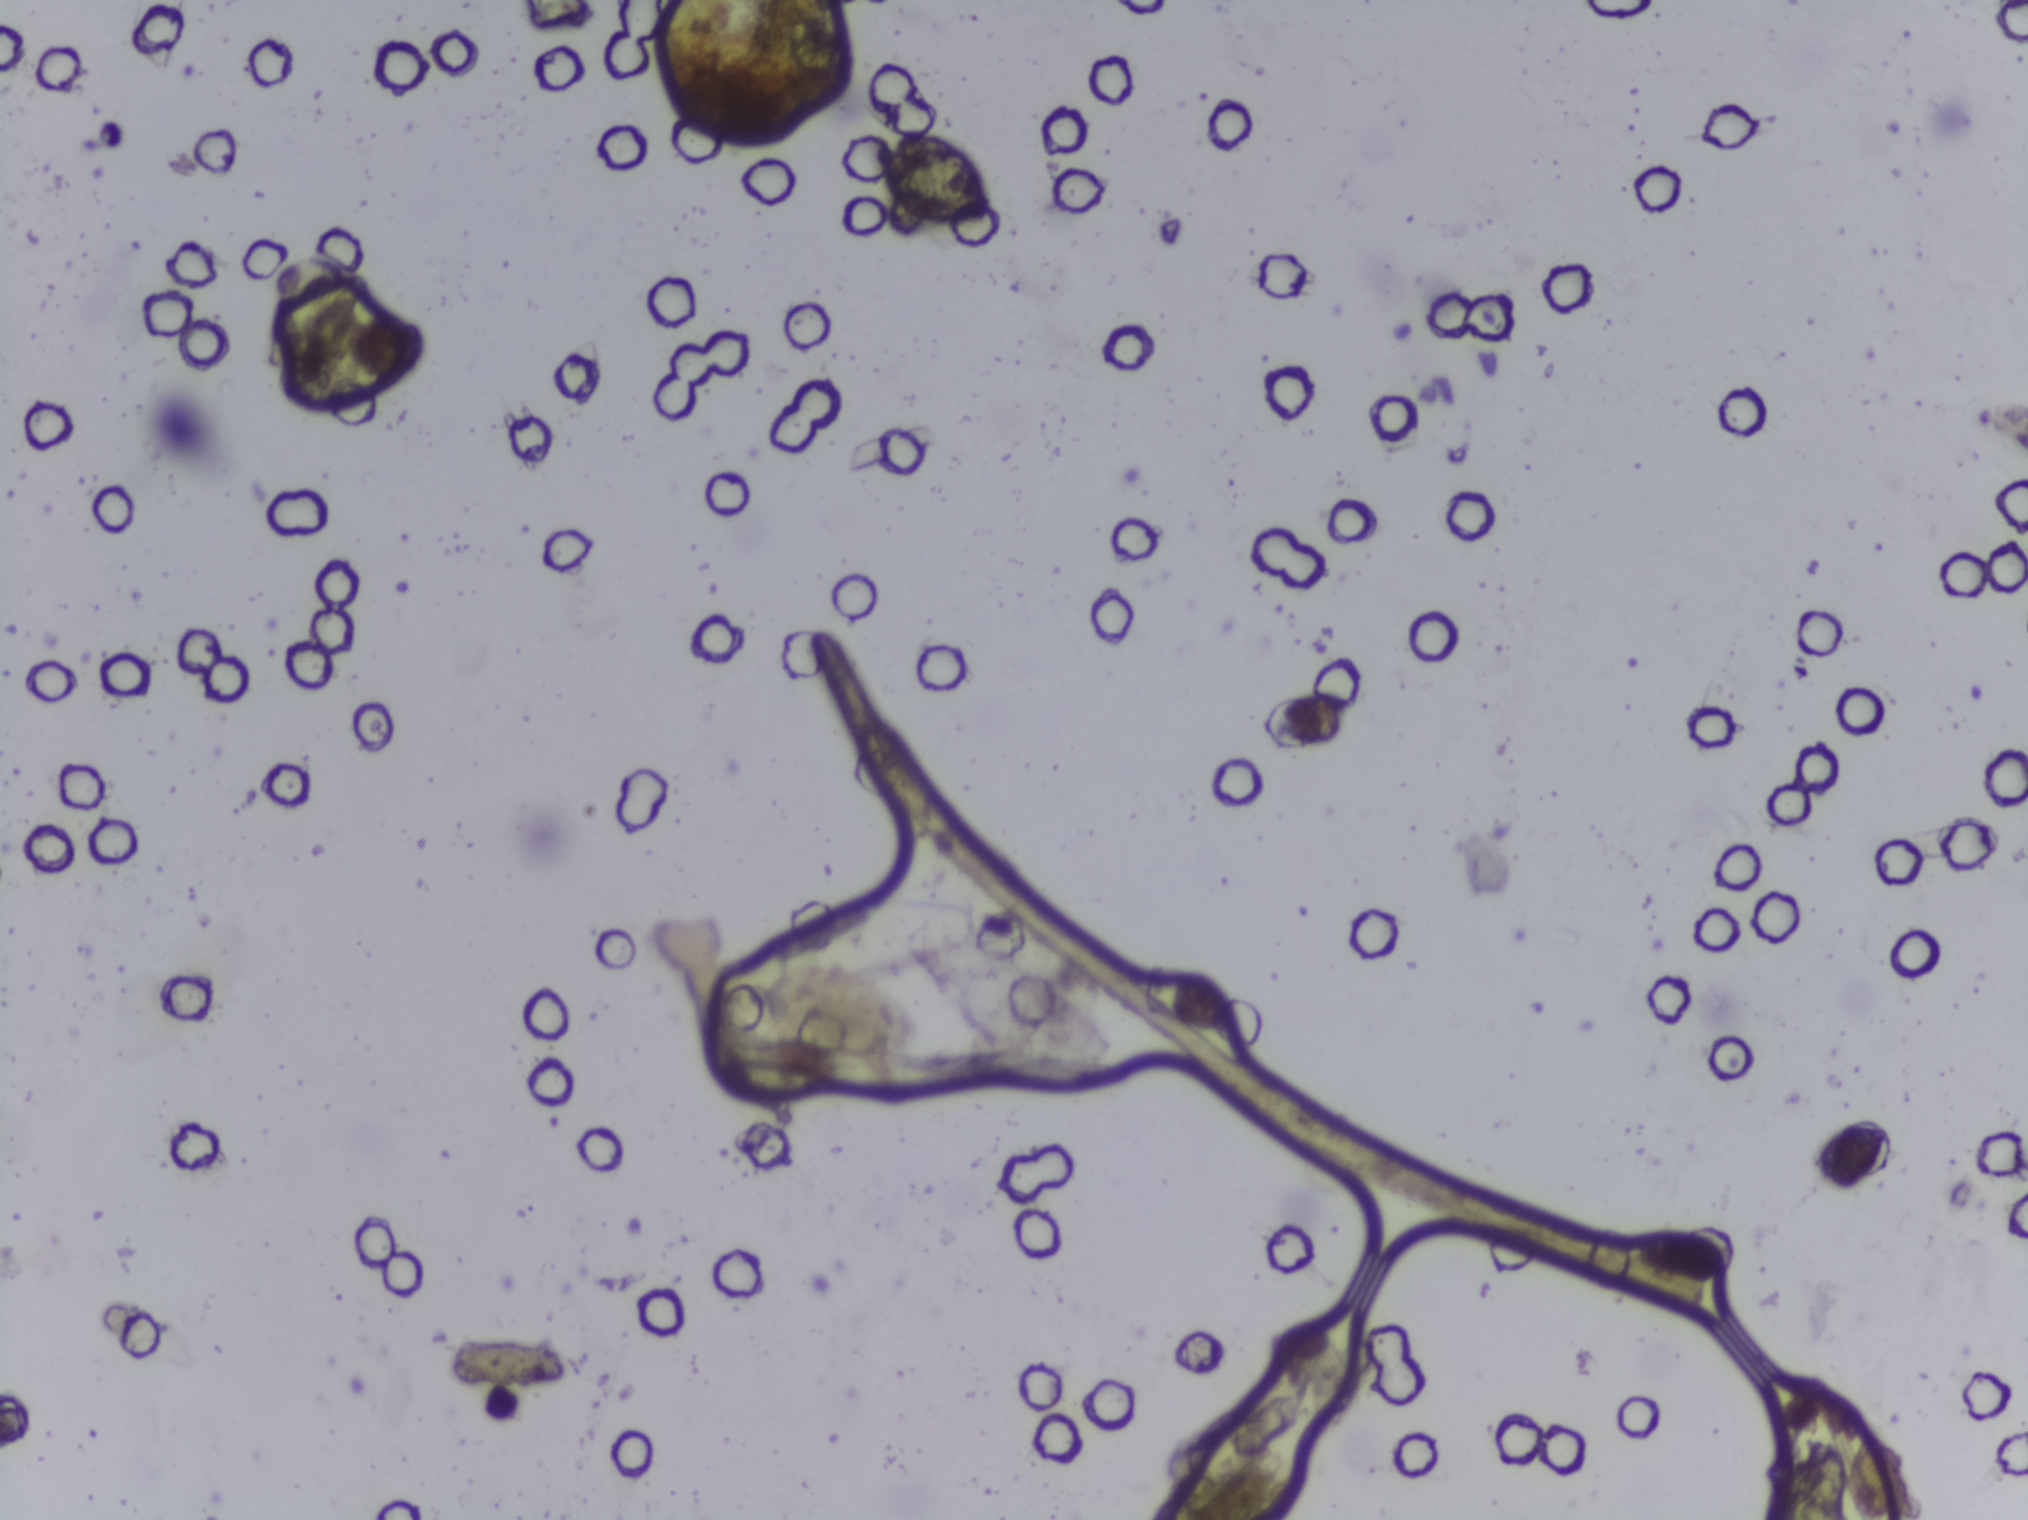
One field of view of a urine filter membrane, 4× objective, 2028 × 1520 pixels. Field of view: about 1.5 mm wide and 1.1 mm high.
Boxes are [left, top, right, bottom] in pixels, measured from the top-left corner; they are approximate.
Two areas of this image are outlined as Schistosoma eggs, from left to right: [267, 273, 371, 370] and [740, 899, 1114, 1075]. The marked pixels themselves, not the boxes around them, cover about 1.5% of the image. Eggs that touch can end up inside the same outlined area.